Photomicrograph of a urine filtration membrane, 4× objective.
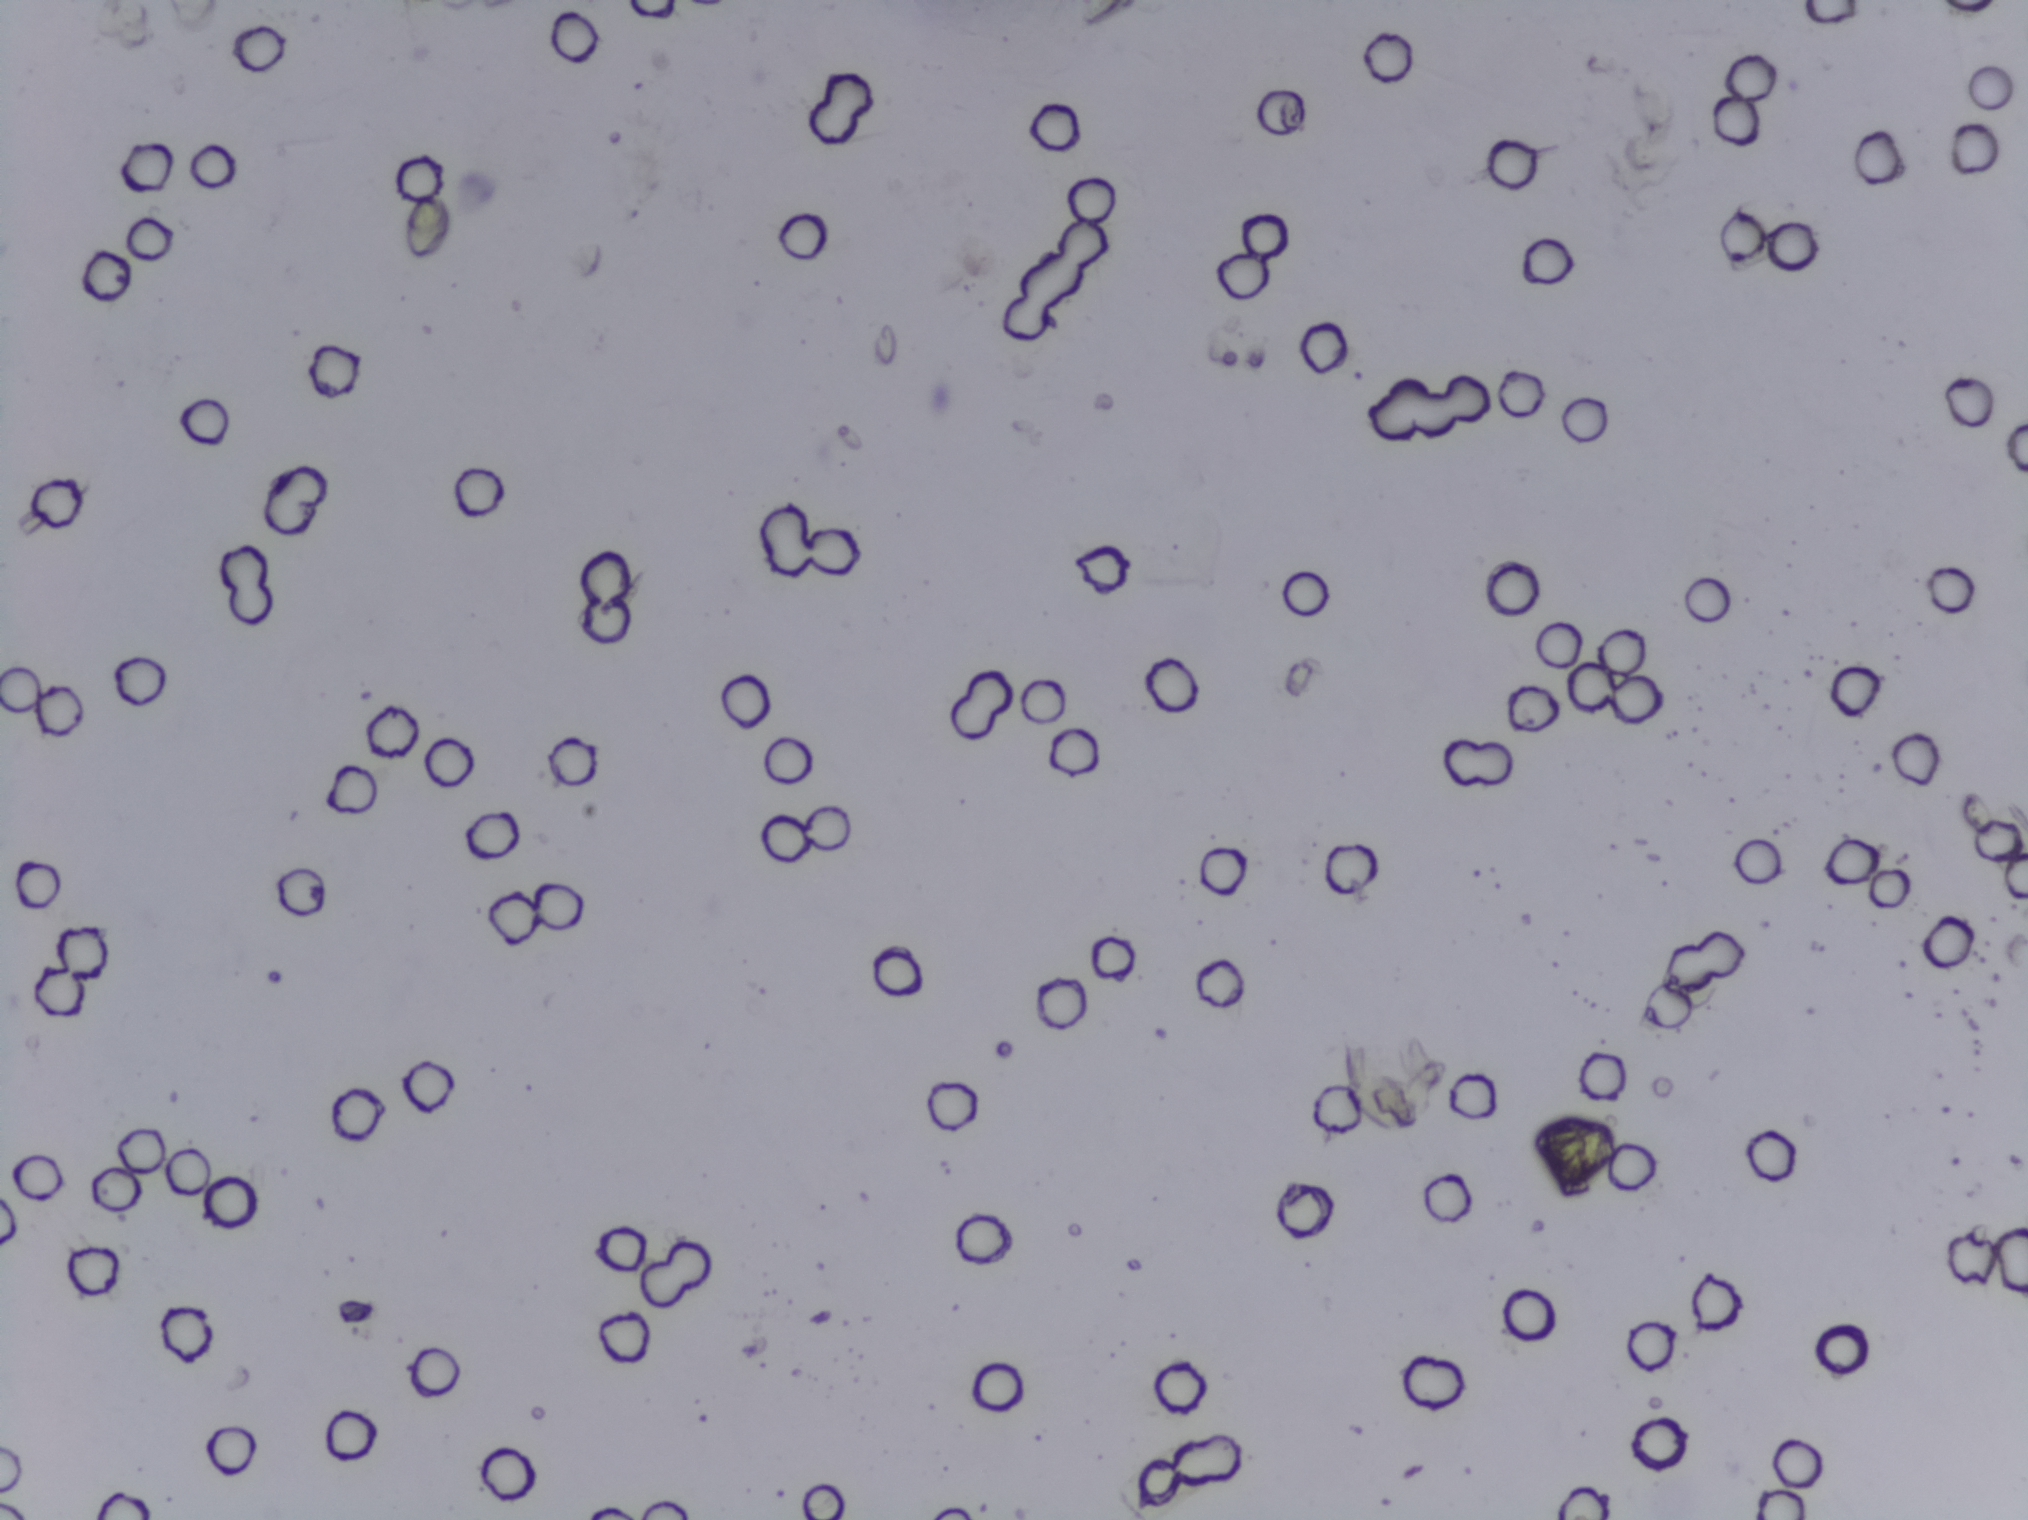
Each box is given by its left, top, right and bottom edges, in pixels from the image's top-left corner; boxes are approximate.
The expert annotation outlines no Schistosoma egg in this image.